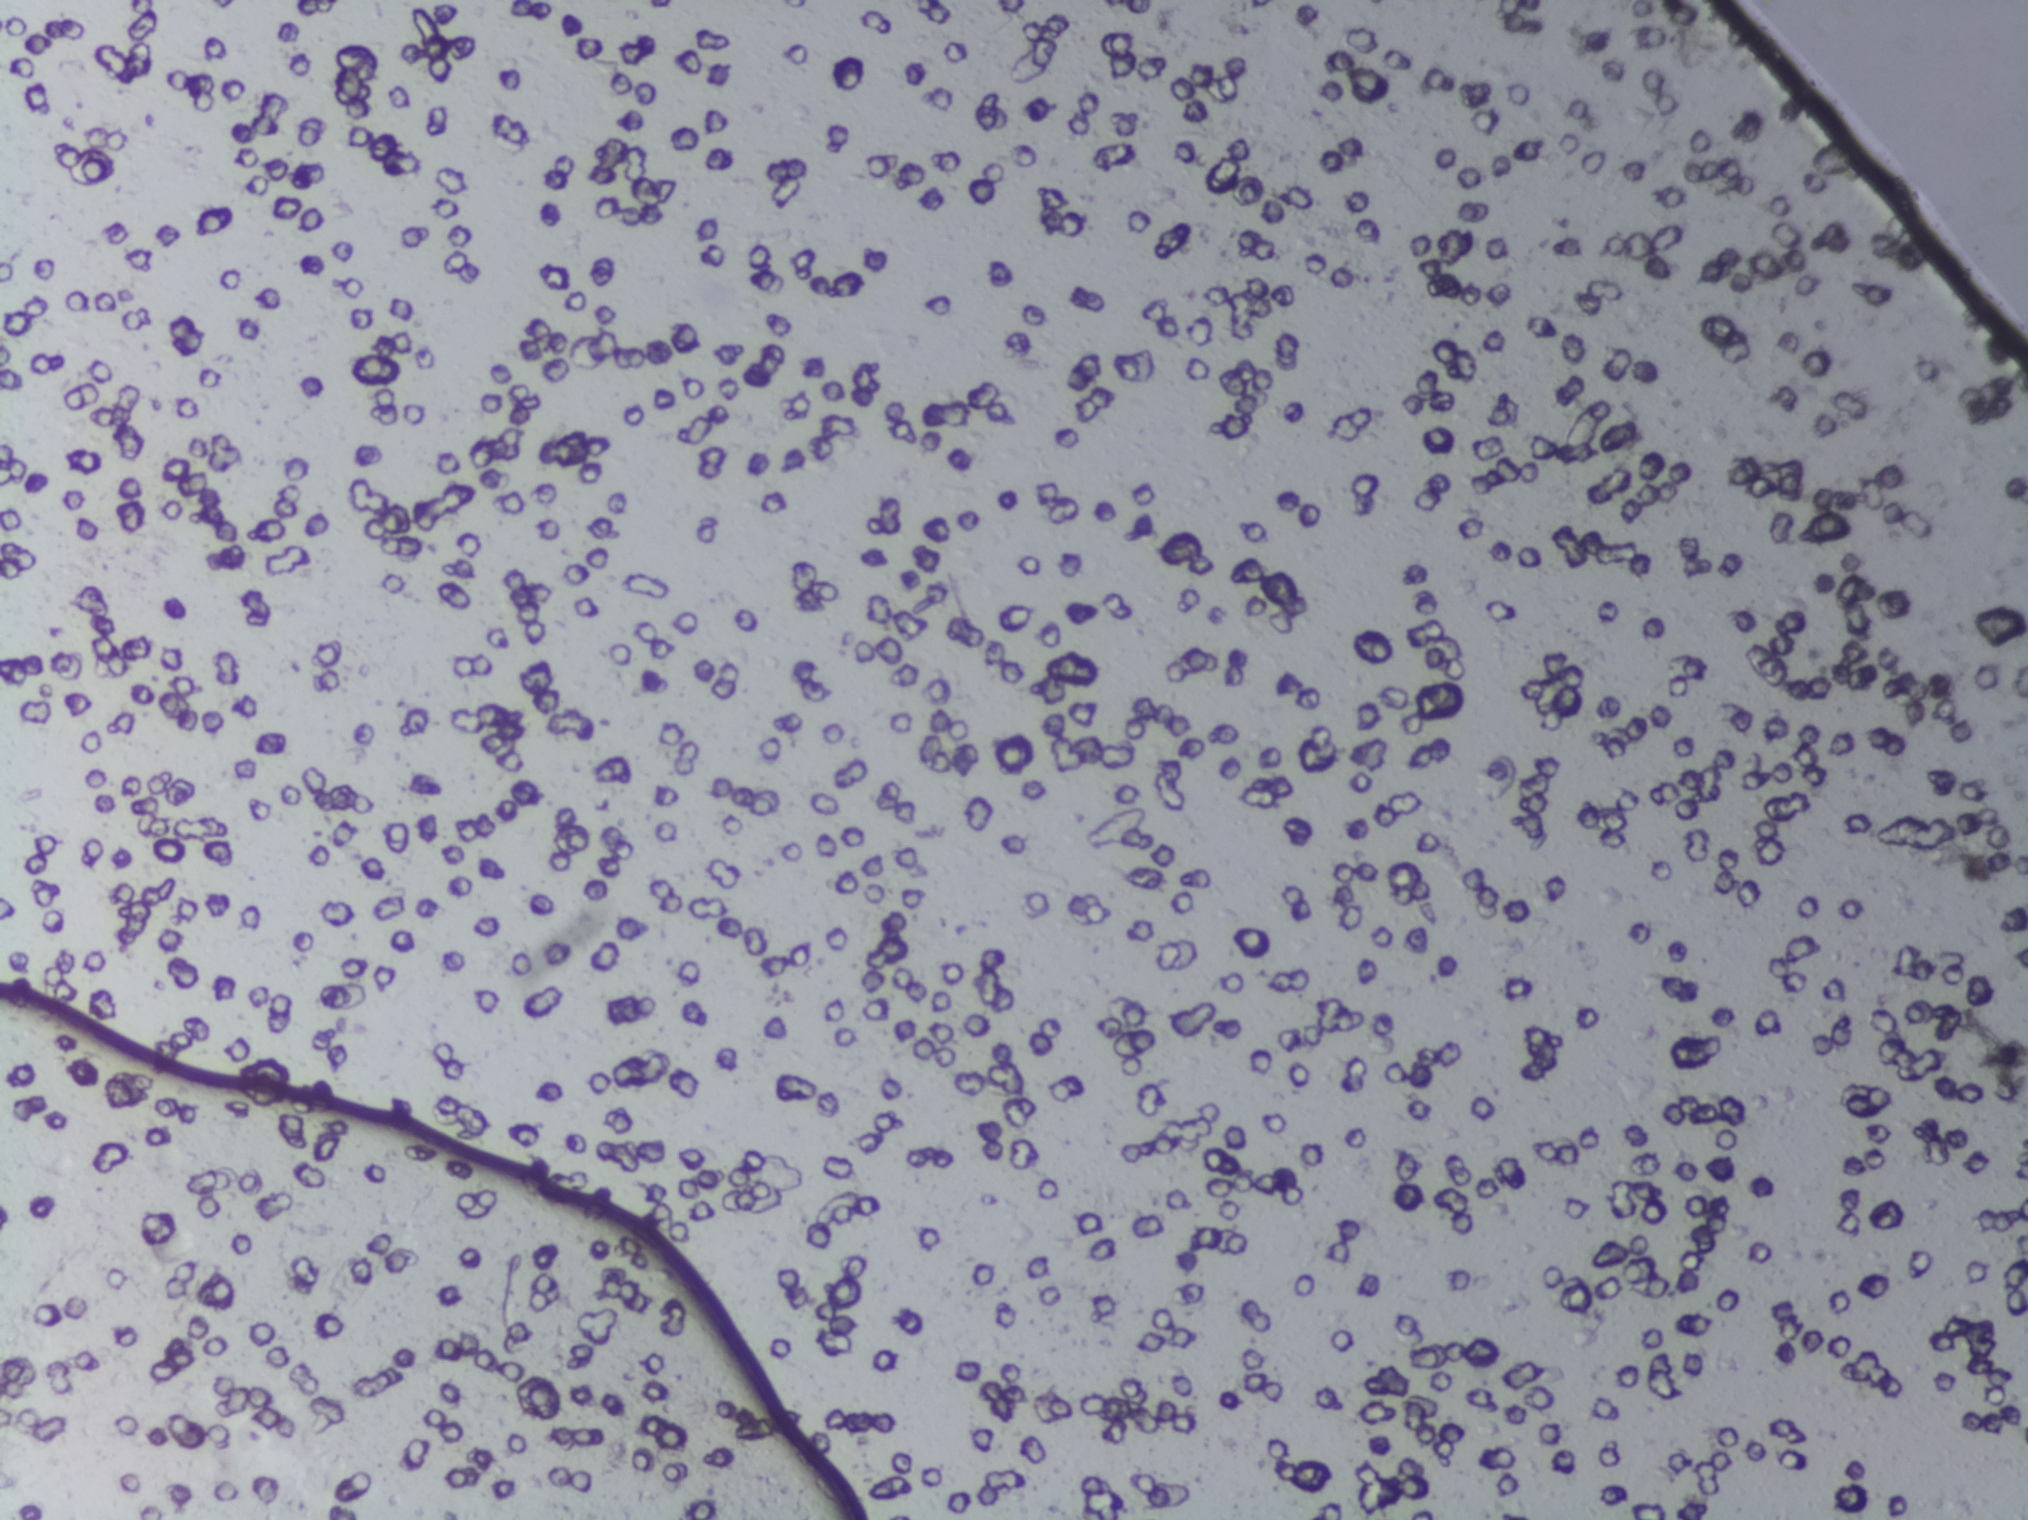
One field of view of a urine filter membrane, 4× objective, 2028 × 1520 pixels.
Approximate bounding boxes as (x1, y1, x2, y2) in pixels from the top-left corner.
The expert annotation outlines no Schistosoma egg in this image.